Urine filtration membrane under a 4× objective, photographed by an automated digital microscope.
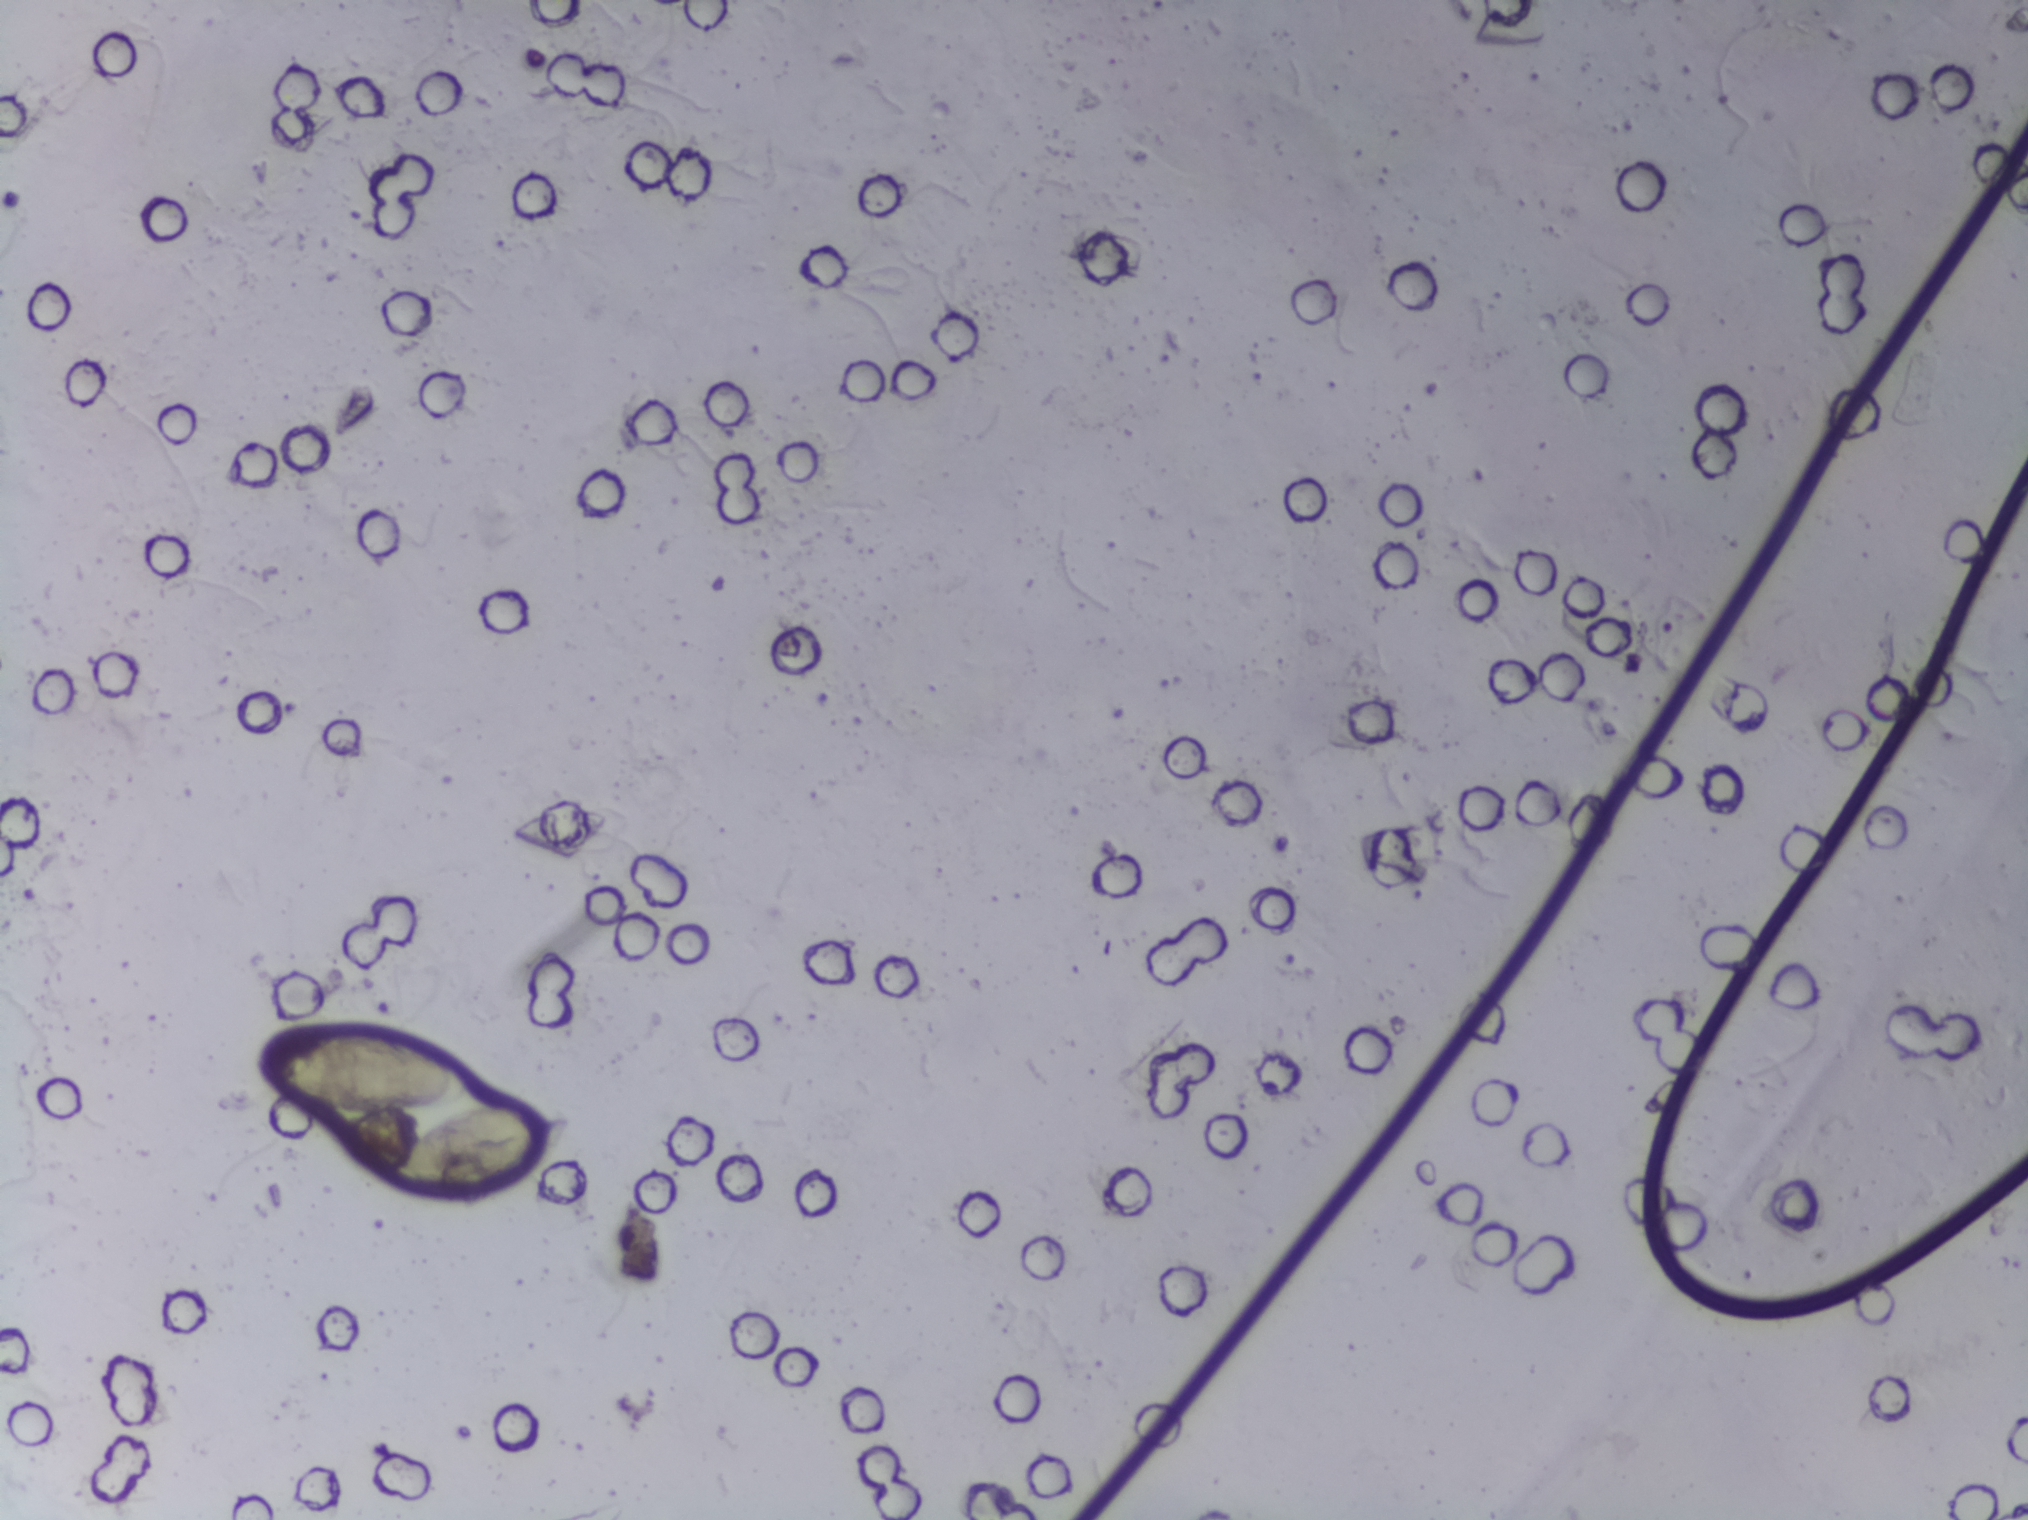
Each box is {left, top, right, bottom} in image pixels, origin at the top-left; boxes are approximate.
The expert annotation outlines Schistosoma eggs at {251, 1027, 462, 1115} and {385, 1099, 564, 1189} (left to right). About 0.8% of the image's pixels are marked (the marked pixels themselves, not the boxes around them). An outlined area can hold more than one egg.